Photomicrograph of a urine filtration membrane, 4× objective. The field of view is about 1.5 mm × 1.1 mm.
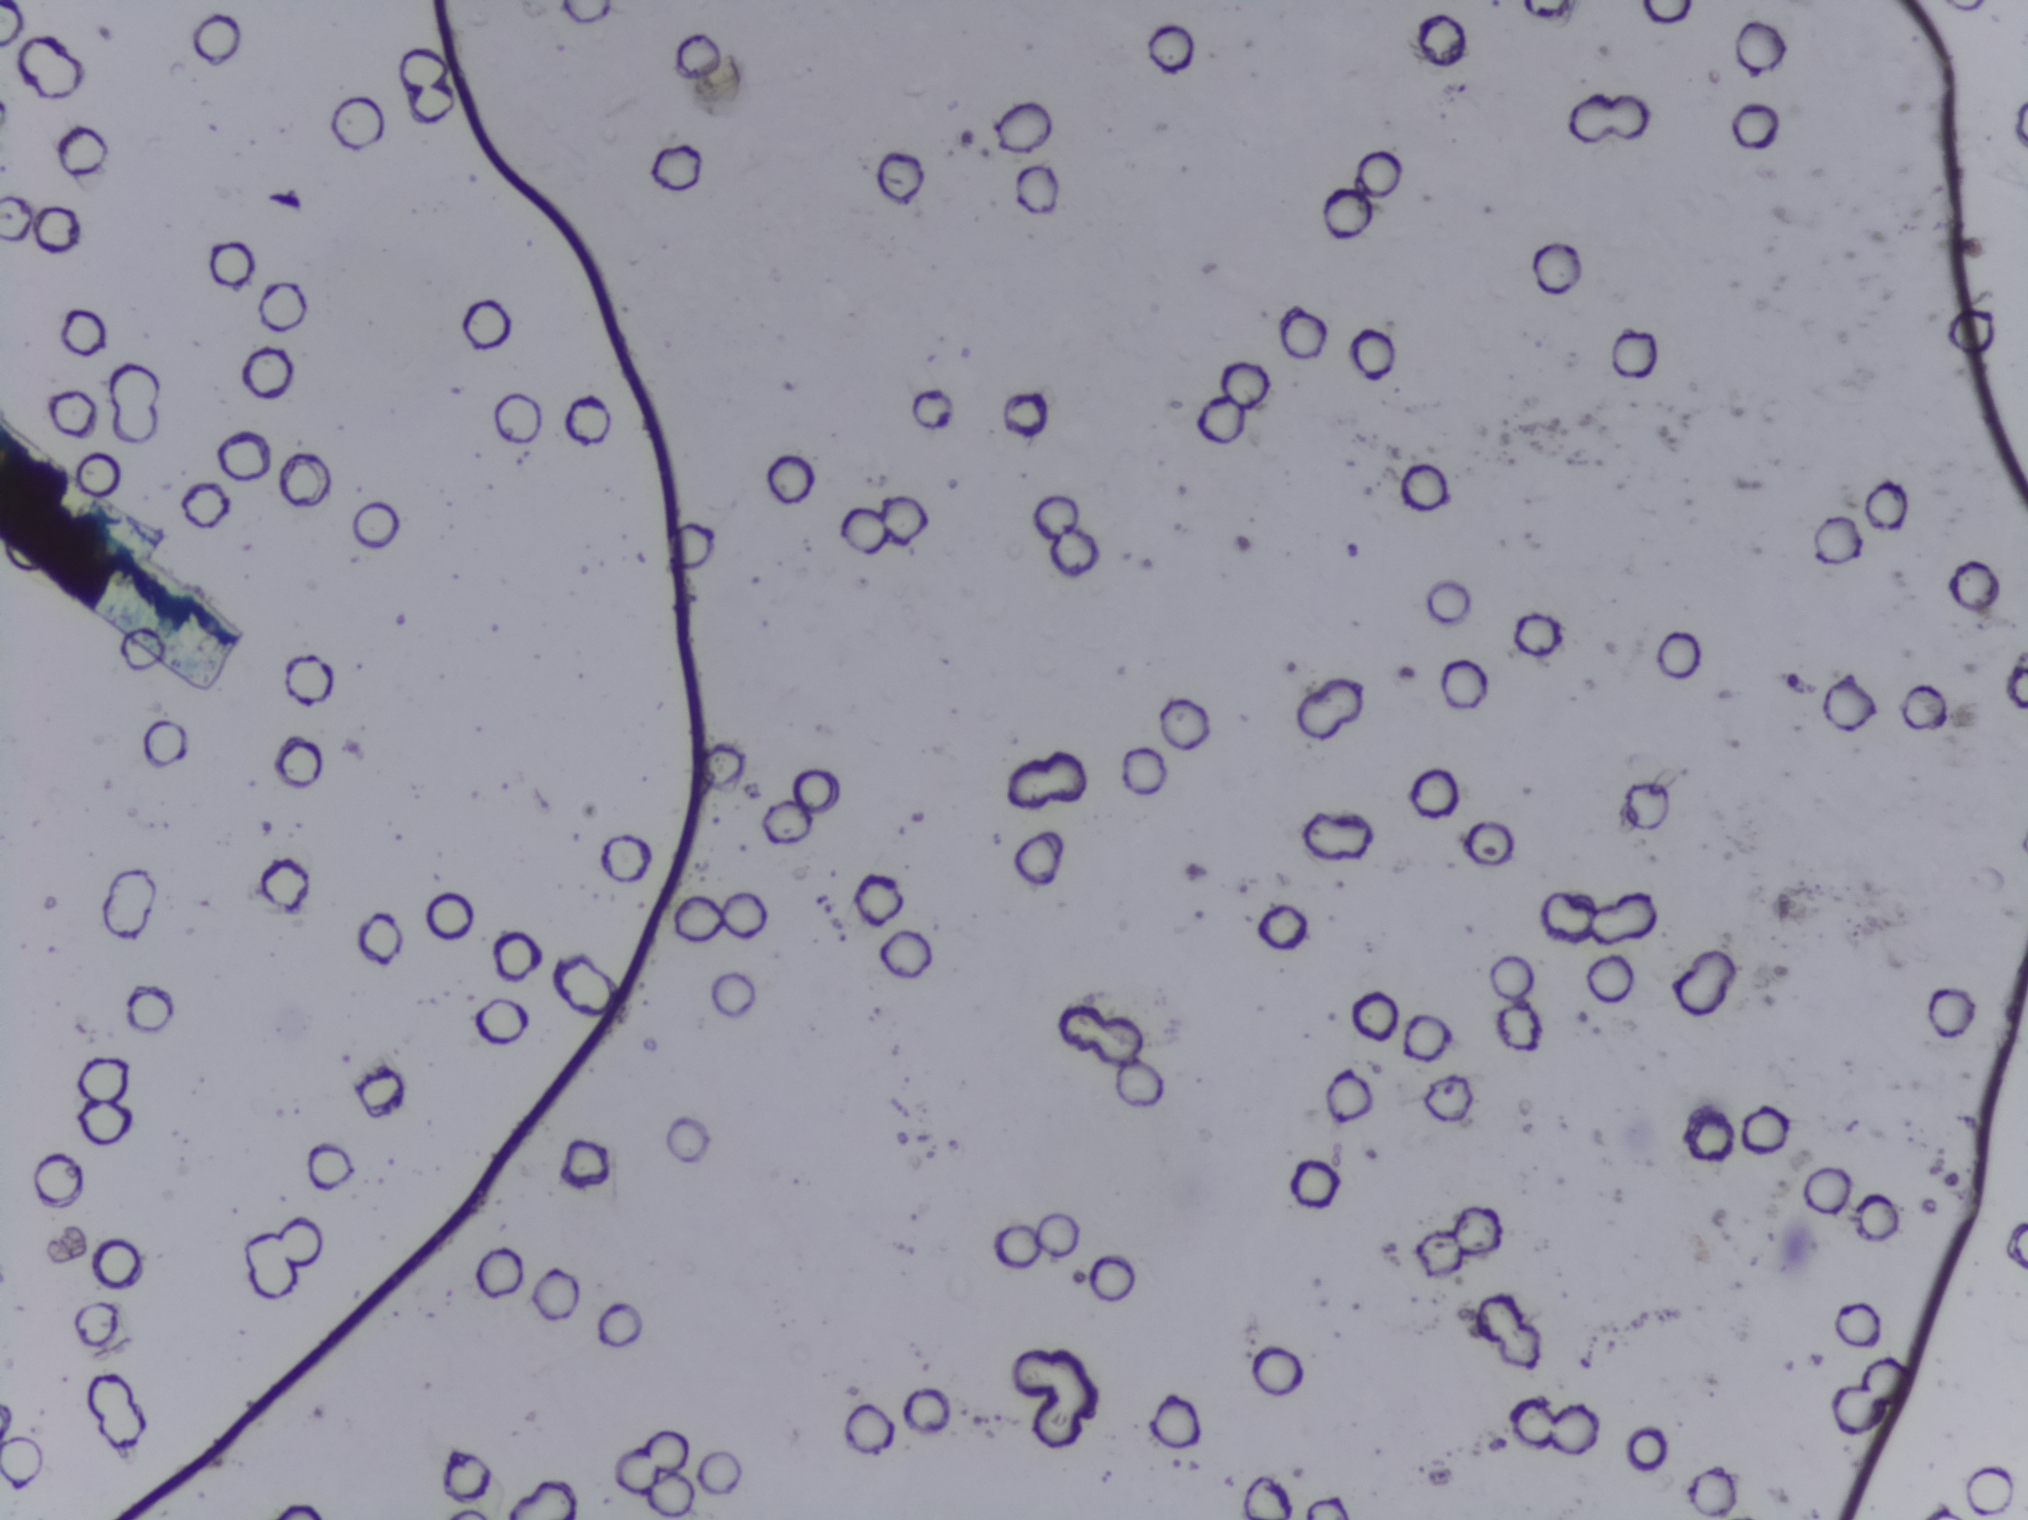
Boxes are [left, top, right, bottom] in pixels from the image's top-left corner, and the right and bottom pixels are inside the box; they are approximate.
The expert annotation outlines no Schistosoma egg in this image.